Urine filter membrane photographed through a 4× microscope objective. The field of view is about 1.5 mm × 1.1 mm.
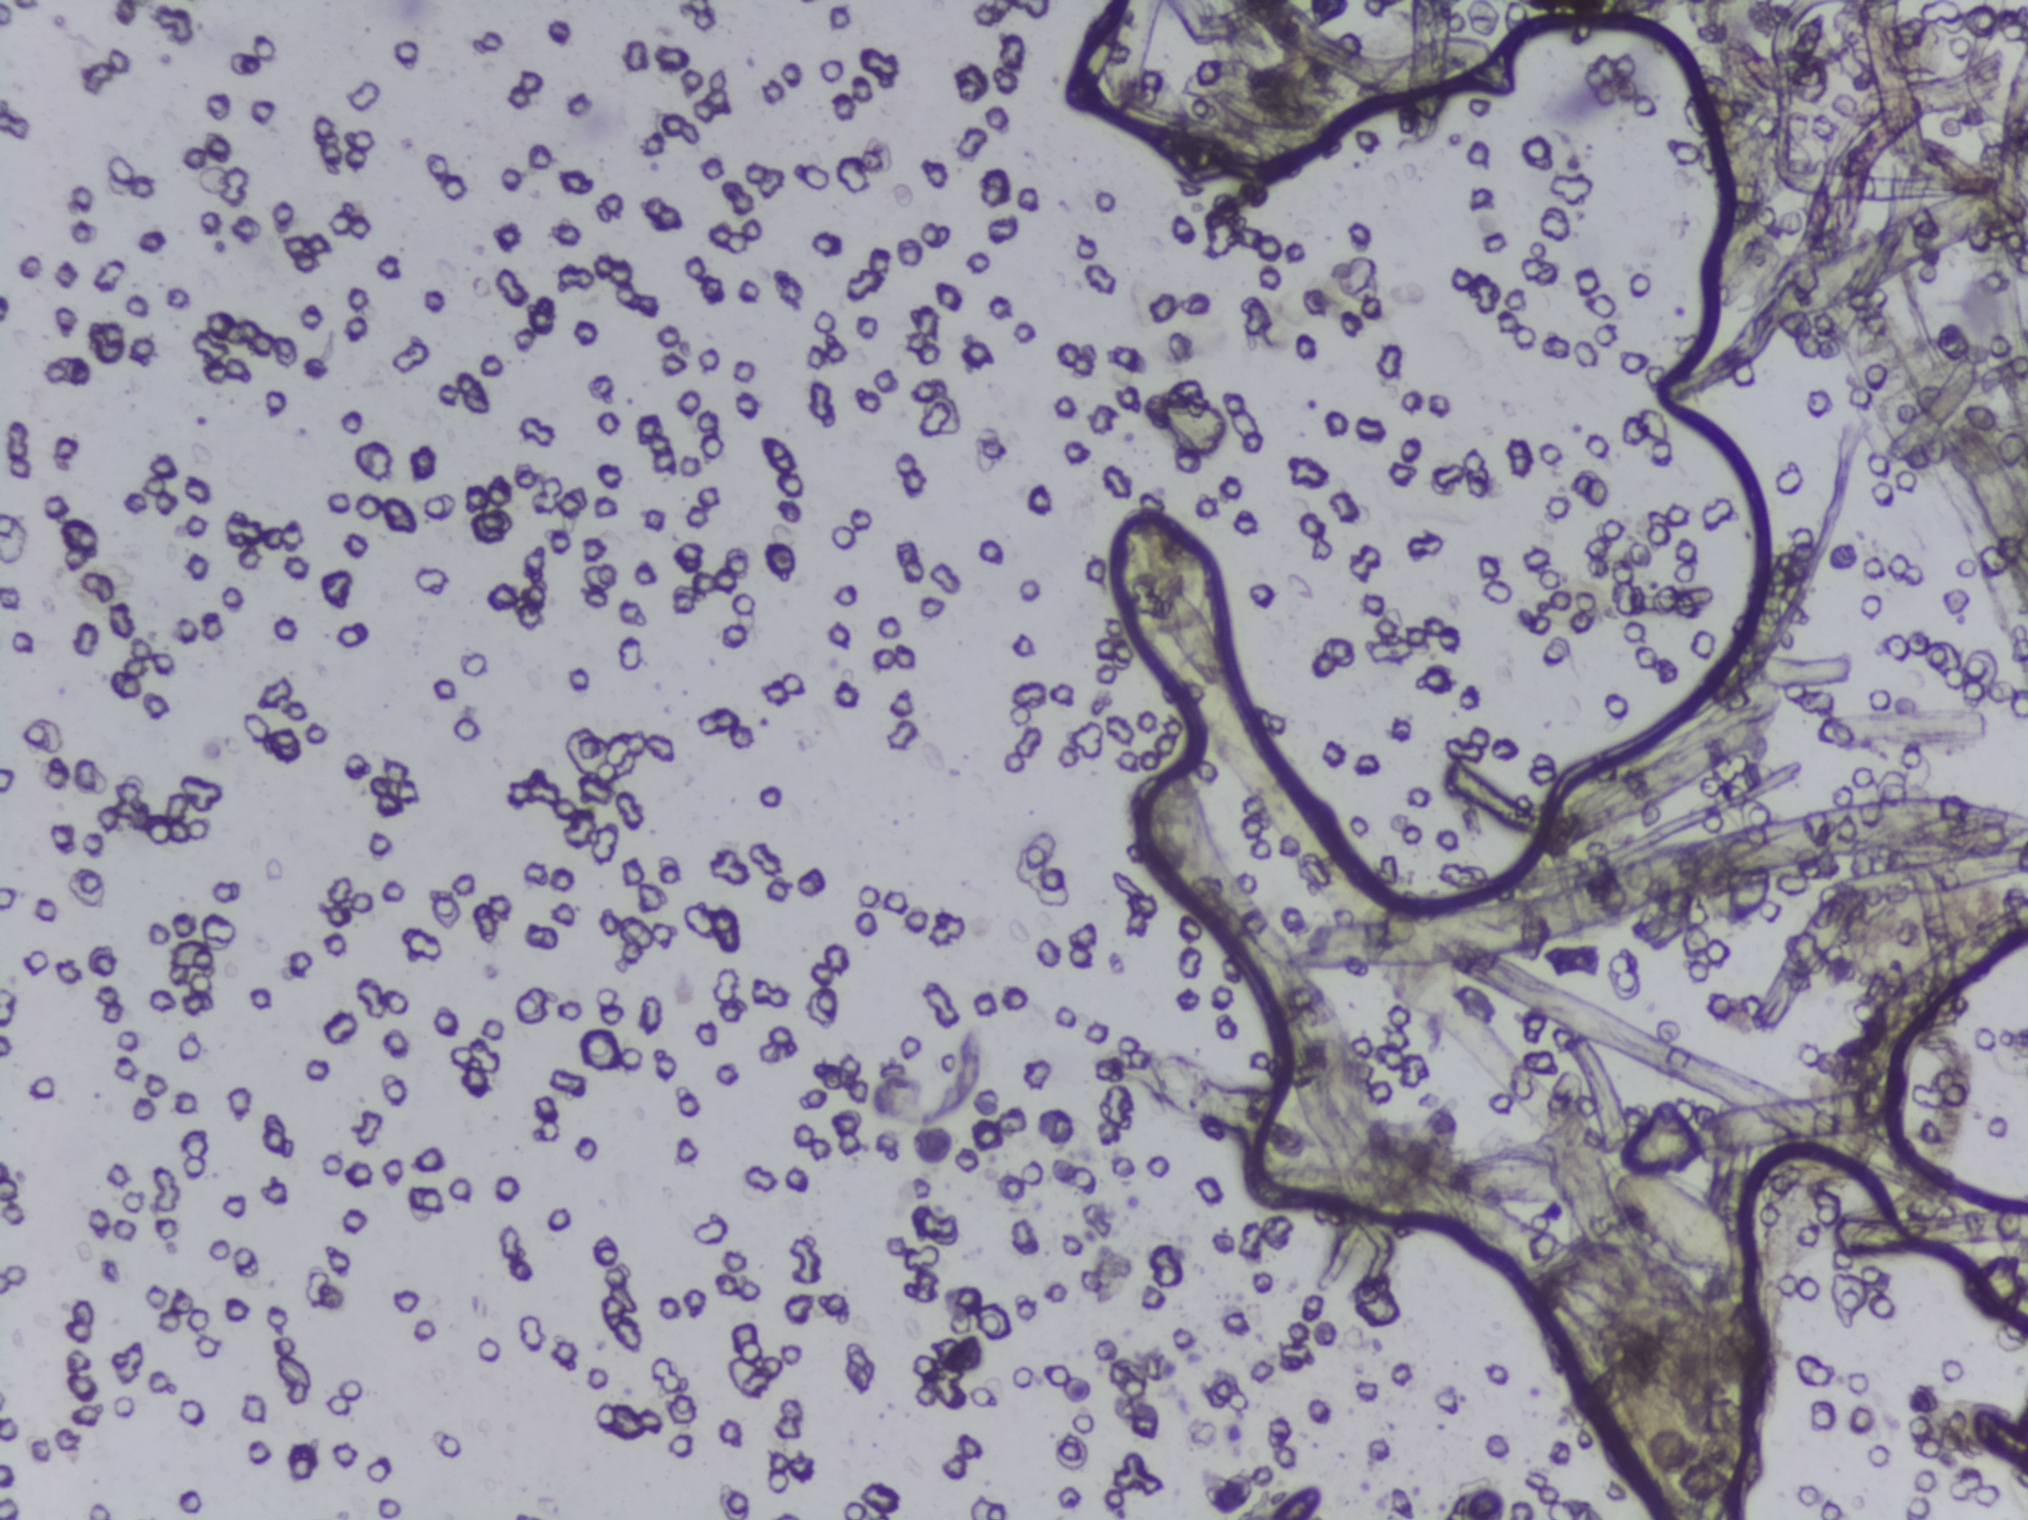
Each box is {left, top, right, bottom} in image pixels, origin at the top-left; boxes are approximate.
Findings: one area outlined as Schistosoma eggs. Location: {1600, 1162, 1740, 1297}. A single outlined area may contain several eggs. A marked egg may occasionally be S. mansoni rather than S. haematobium.